Urine filtration membrane under a 4× objective, photographed by an automated digital microscope.
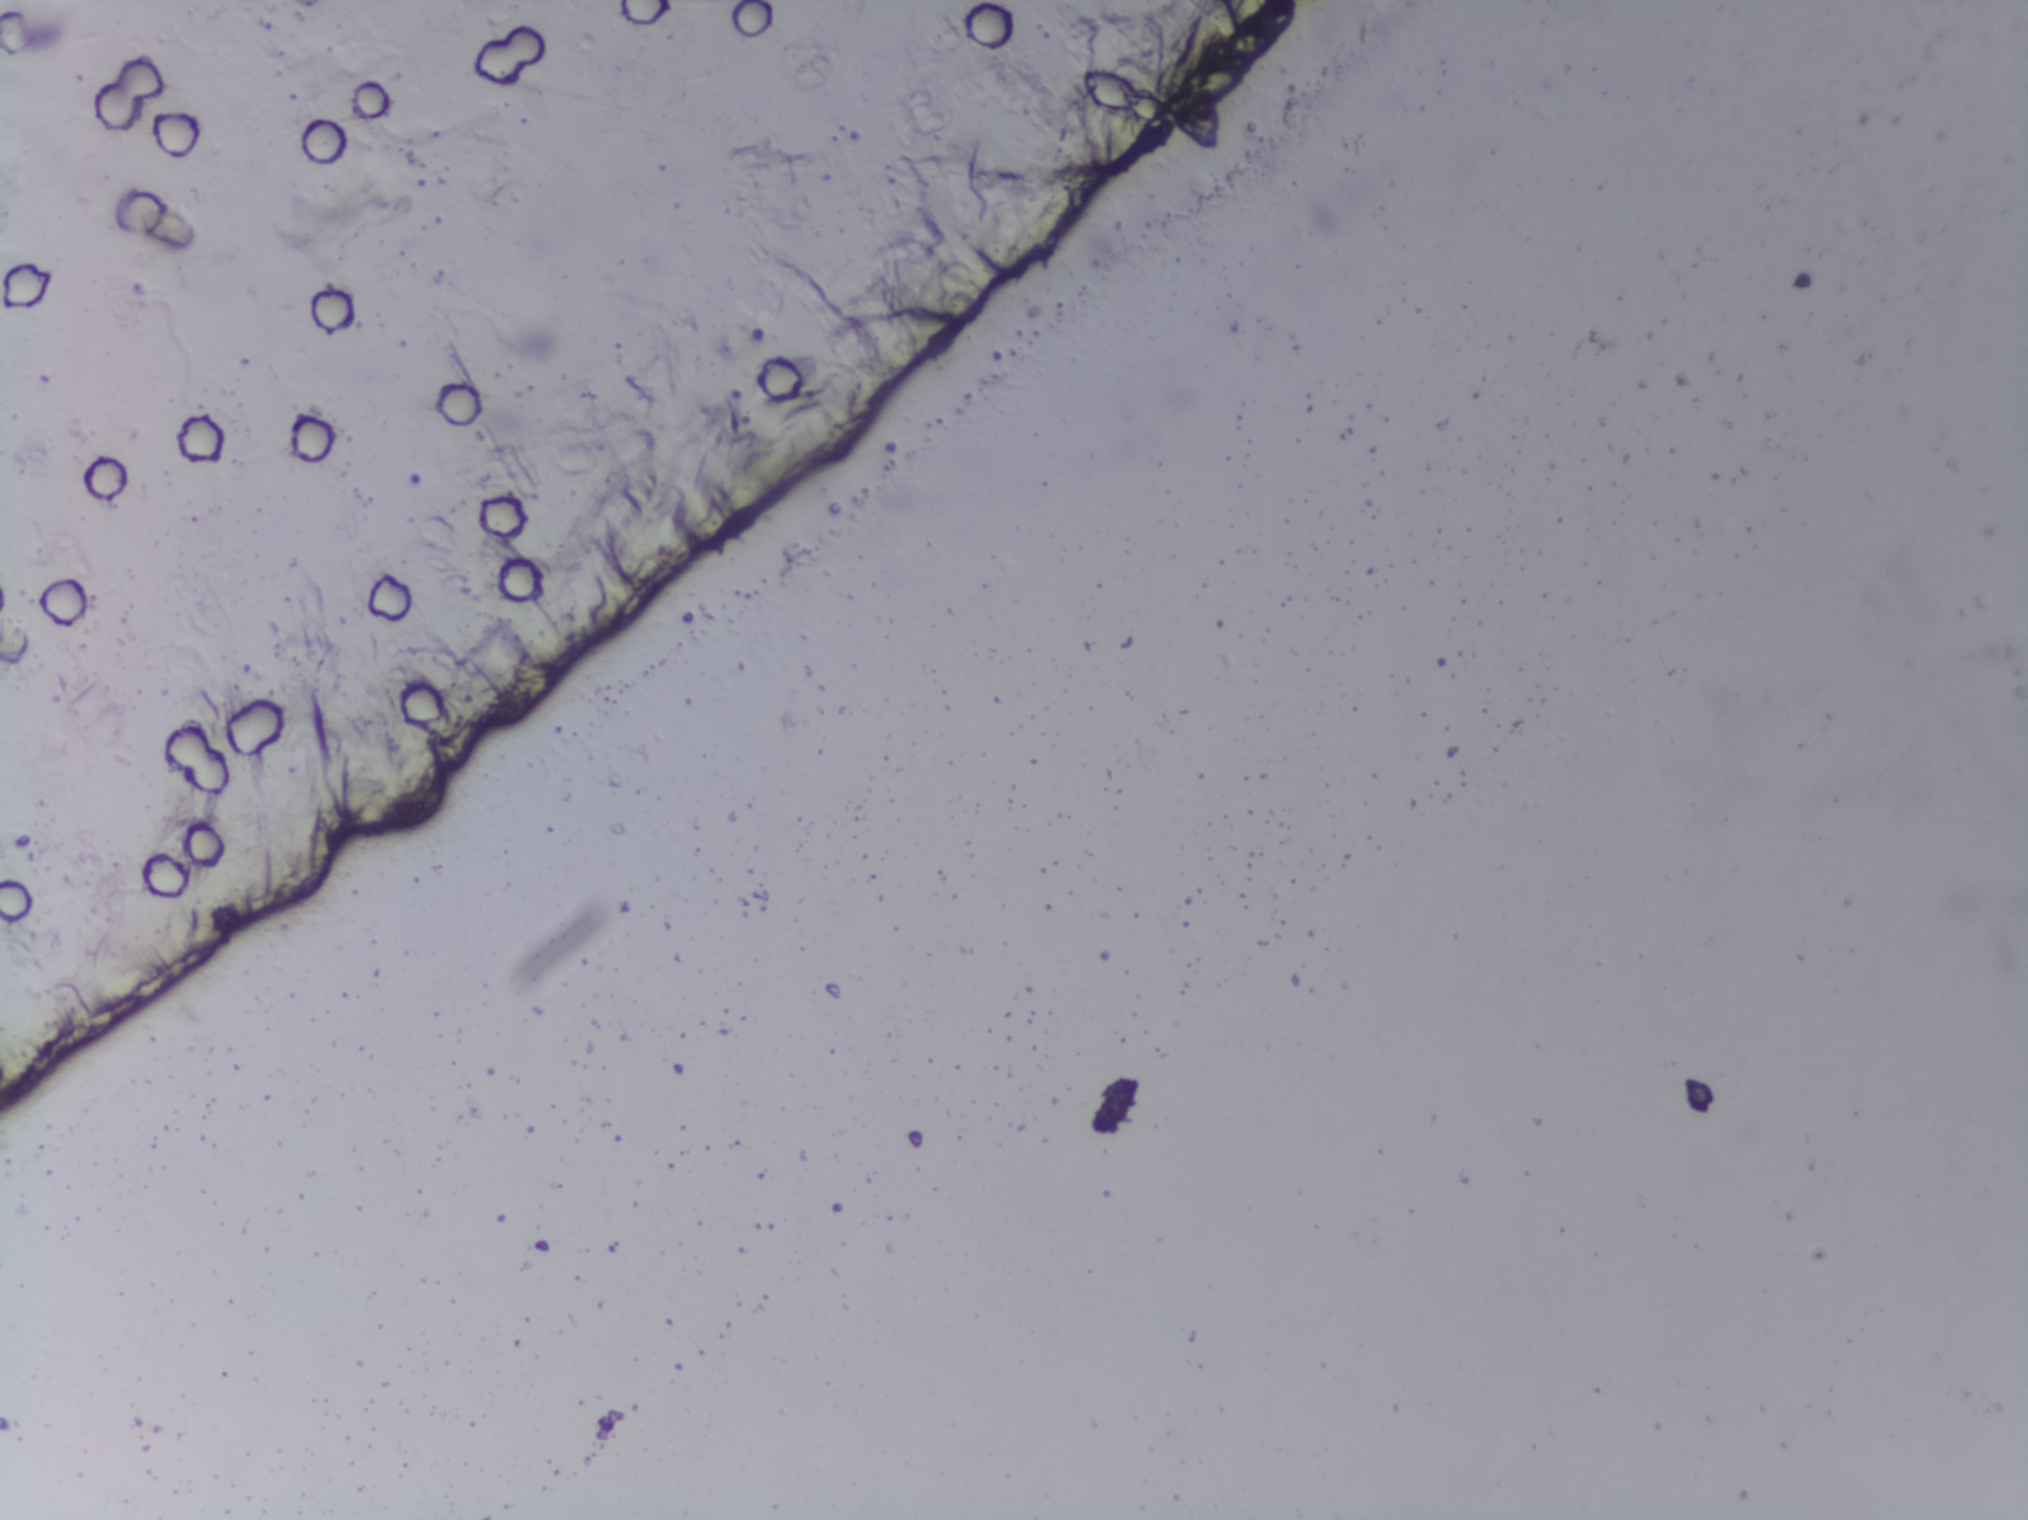
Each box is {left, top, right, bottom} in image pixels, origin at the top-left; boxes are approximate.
No Schistosoma egg is outlined in this image's expert annotation.